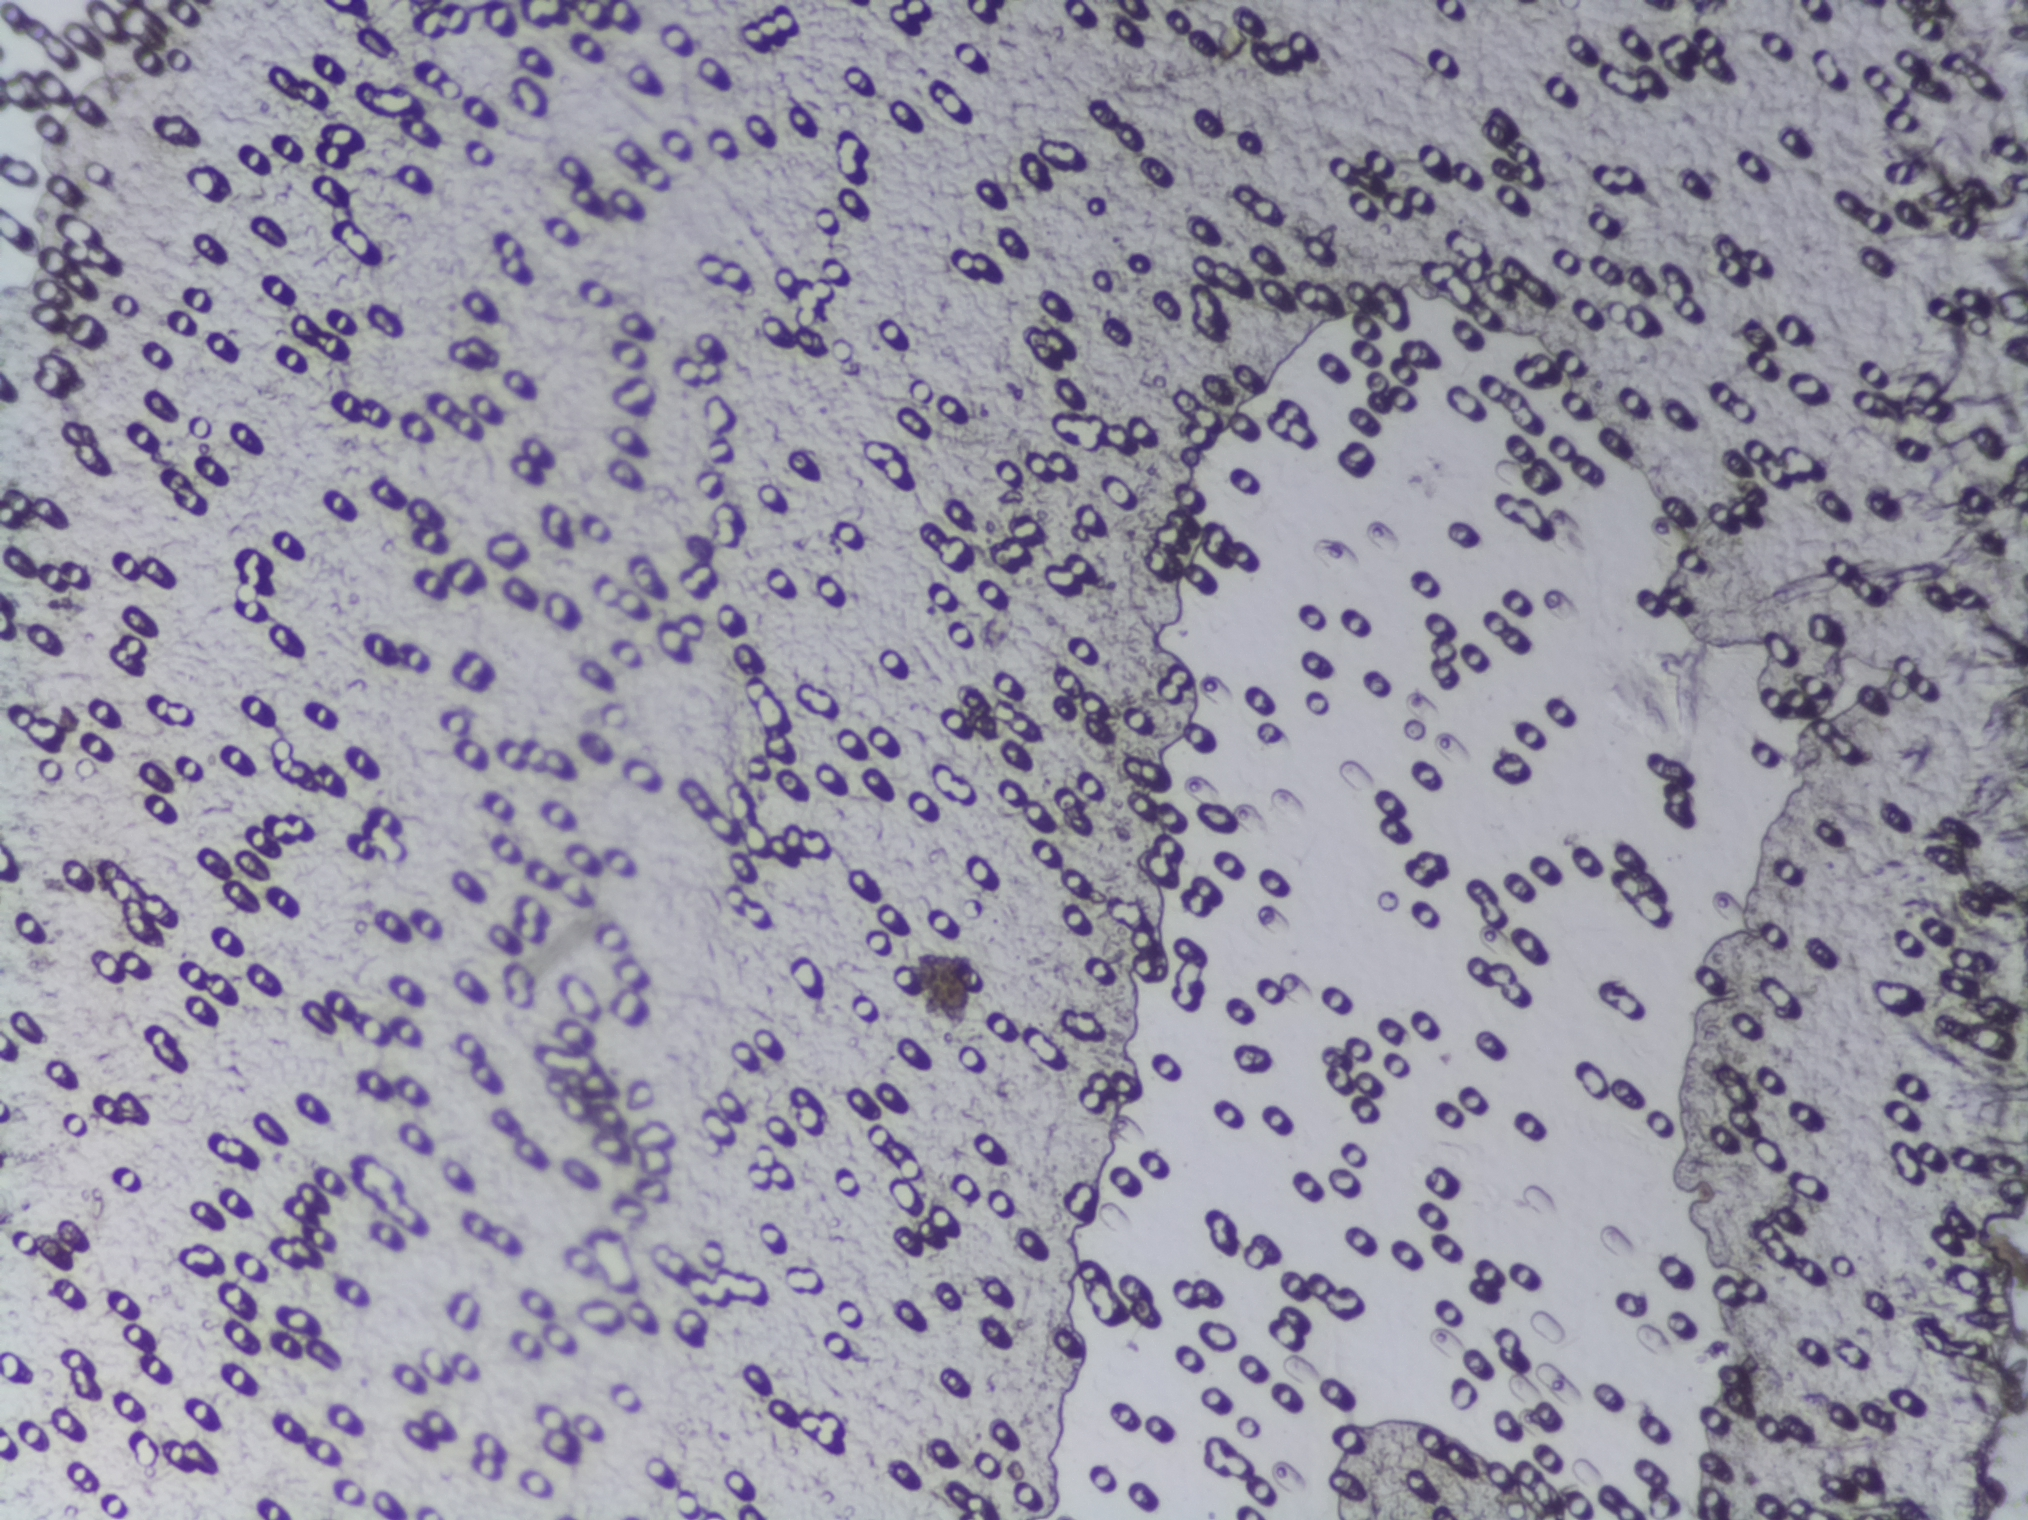
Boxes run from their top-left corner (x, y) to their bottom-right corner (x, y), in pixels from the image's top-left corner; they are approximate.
No area of this image was outlined as a Schistosoma egg.
One field of view of a urine filter membrane, 4× objective, 2028 × 1520 pixels.